Microscope photograph (4× objective) of a membrane that a urine sample was filtered through.
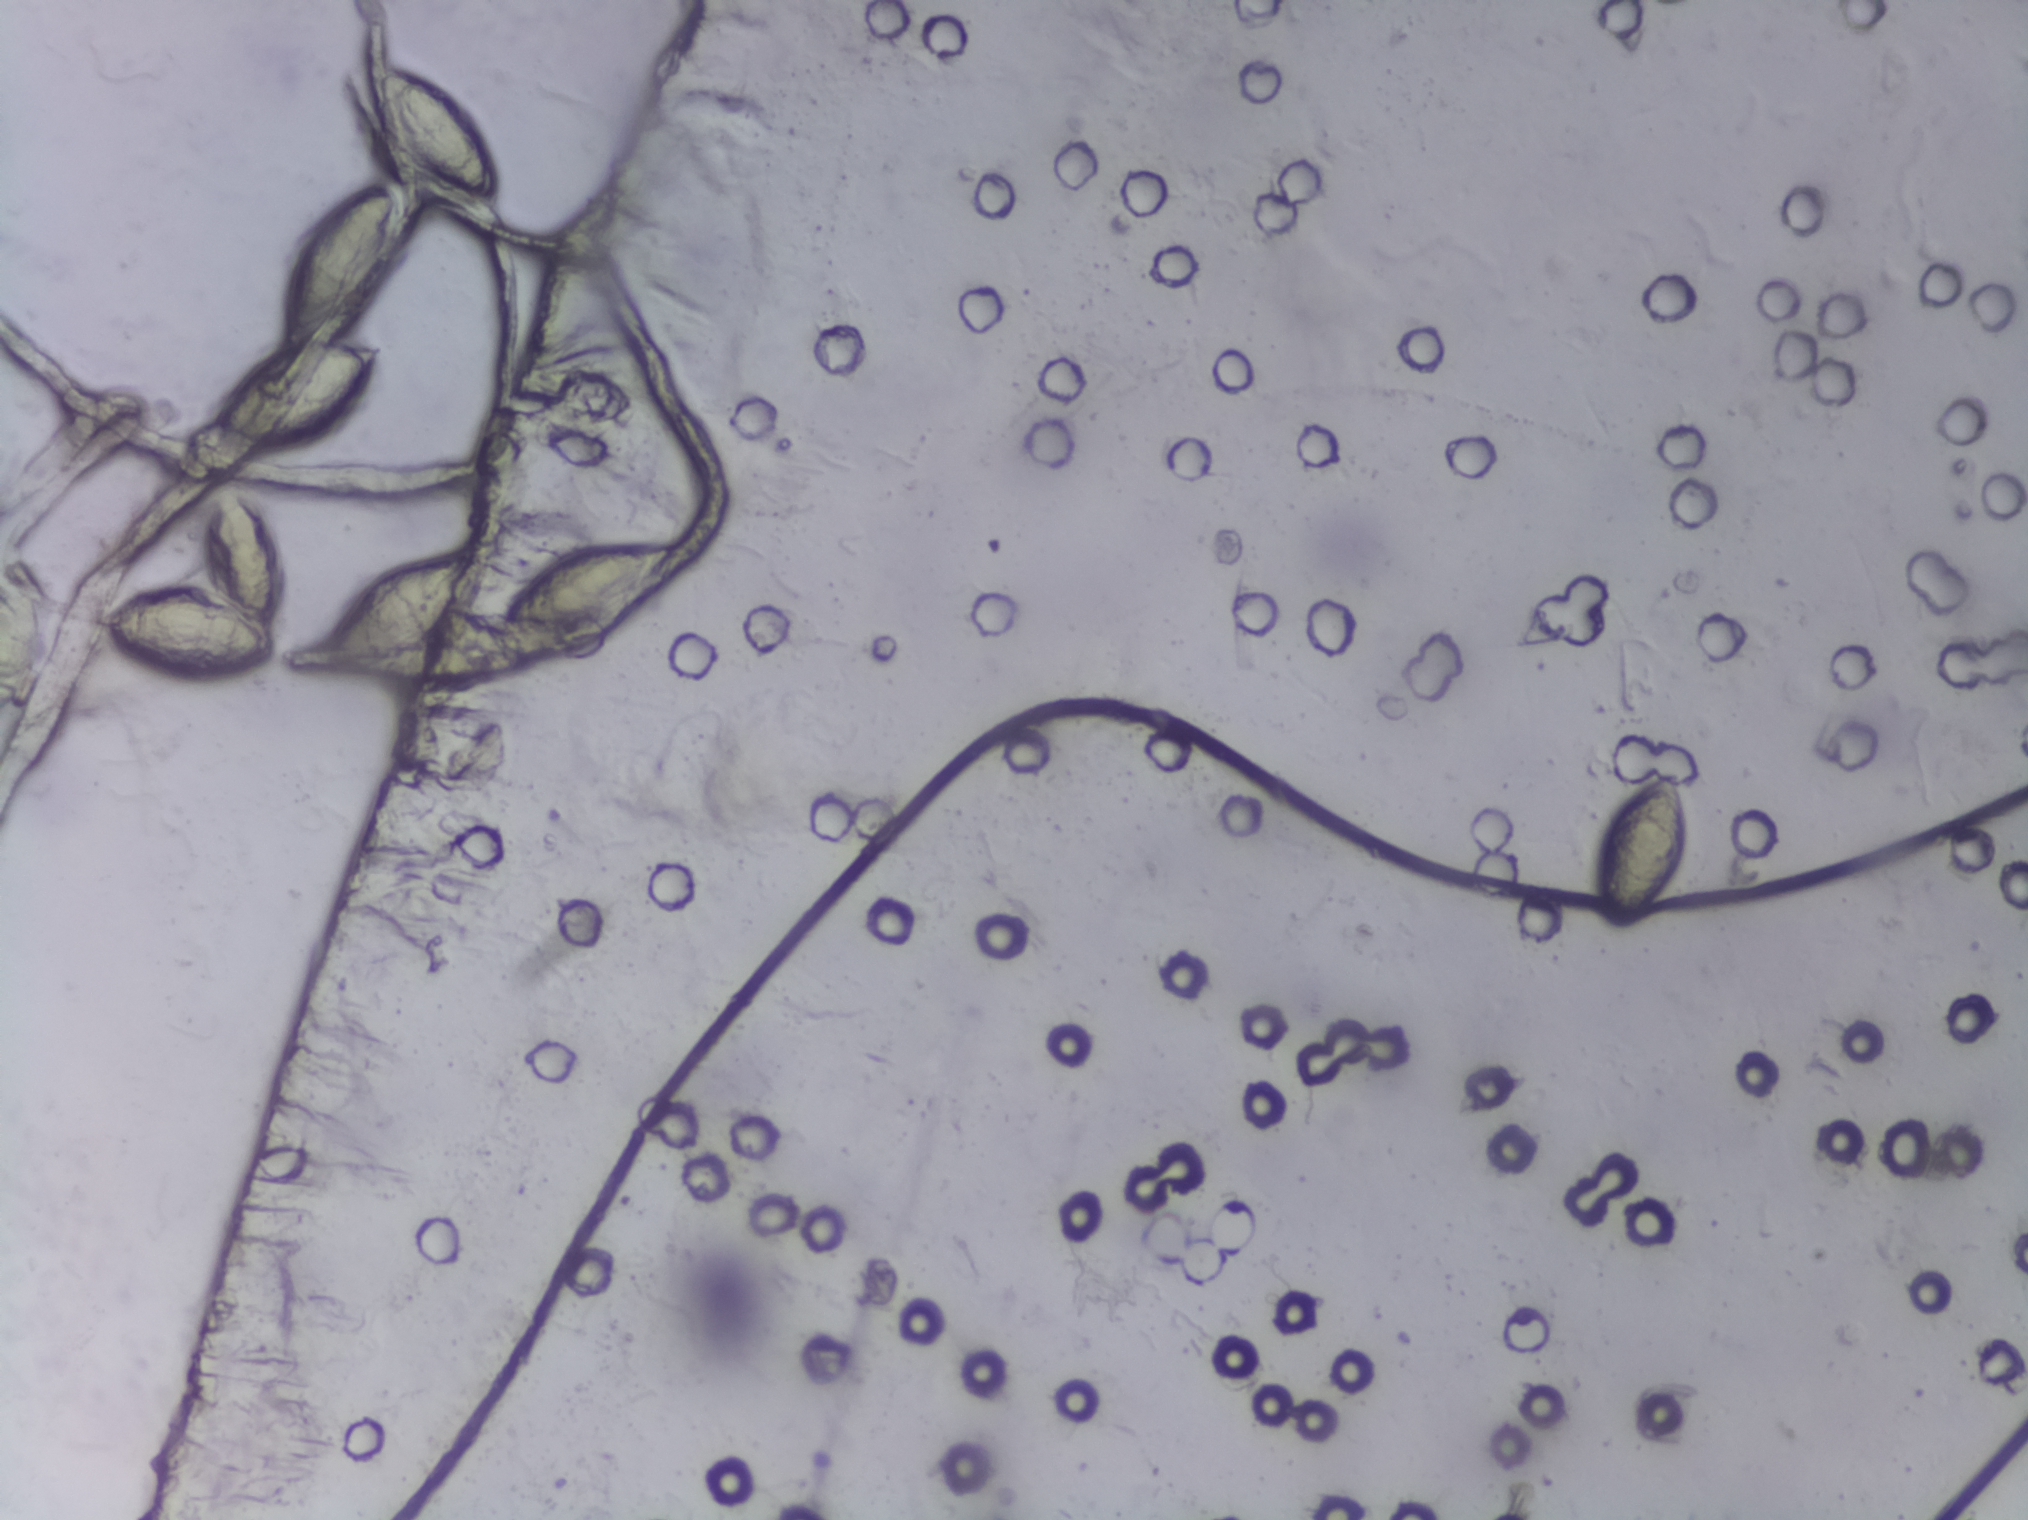
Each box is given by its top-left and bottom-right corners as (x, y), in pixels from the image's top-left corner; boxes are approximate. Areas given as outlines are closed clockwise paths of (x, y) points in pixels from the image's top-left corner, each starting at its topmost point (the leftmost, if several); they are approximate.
The expert annotation outlines Schistosoma eggs in five areas, left to right: box top-left (105, 481), bottom-right (294, 680); outline (359, 55), (414, 64), (450, 83), (470, 103), (497, 151), (504, 191), (492, 209), (460, 212), (440, 209), (409, 184), (418, 247), (394, 293), (357, 331), (384, 341), (391, 354), (359, 419), (314, 443), (223, 452), (202, 438), (202, 425), (230, 371), (250, 351), (270, 346), (296, 232), (345, 191), (376, 176), (400, 178), (367, 145), (345, 96), (344, 66) (a cluster of eggs); box top-left (317, 546), bottom-right (492, 668); box top-left (492, 539), bottom-right (686, 658); box top-left (1596, 767), bottom-right (1686, 932). A single outlined area may contain several eggs.